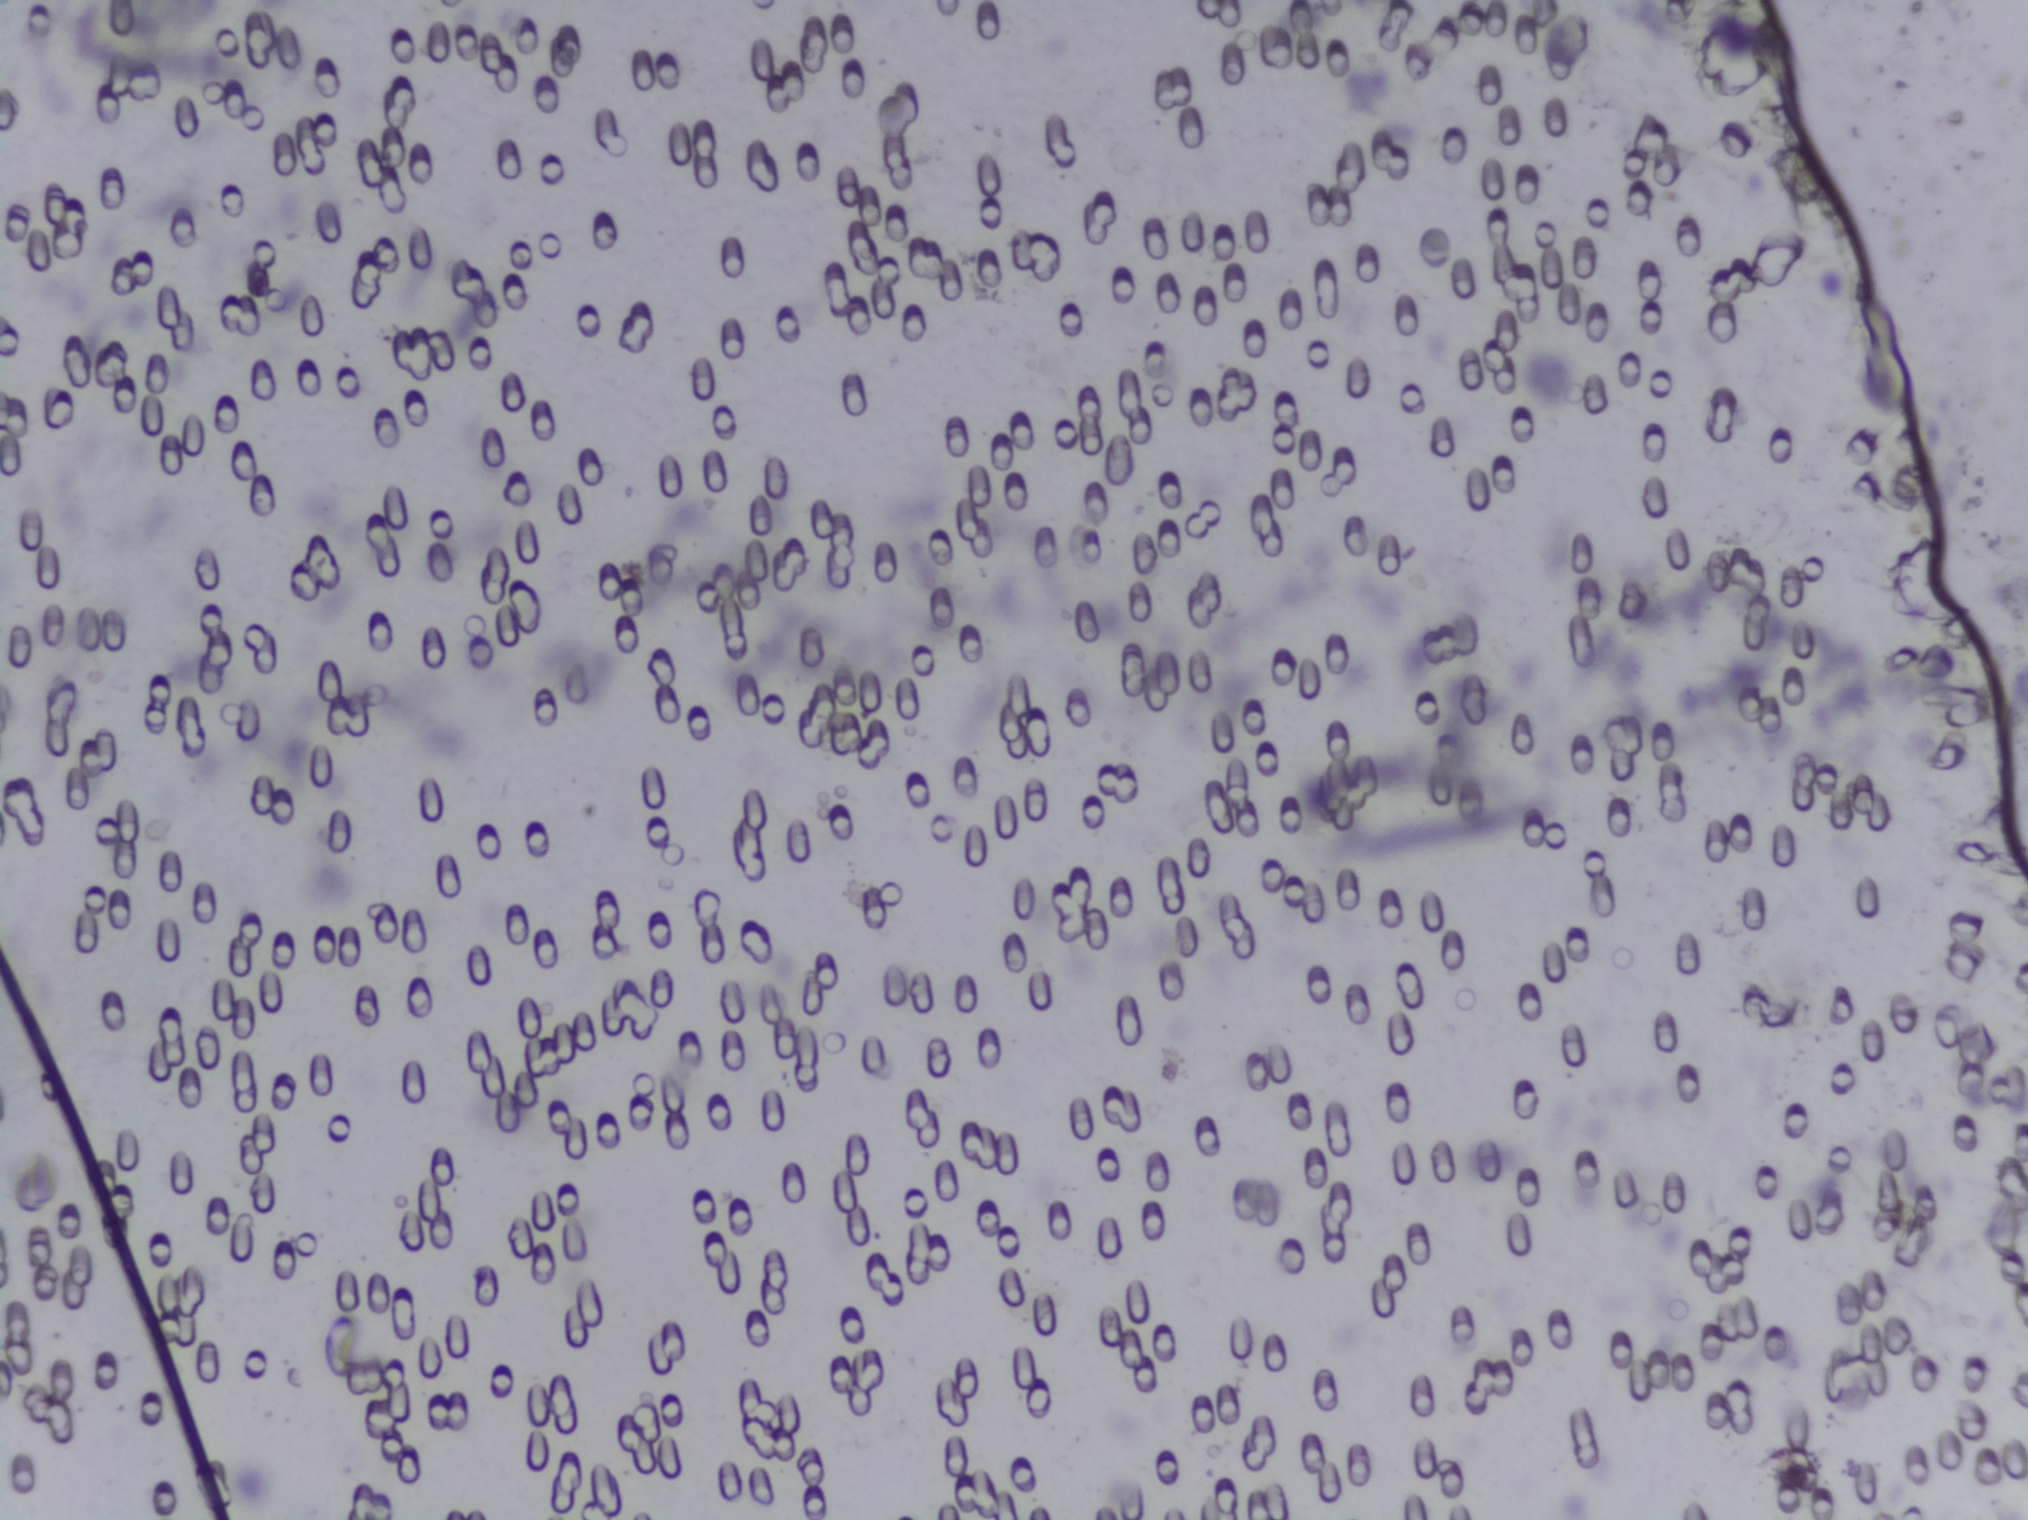
Urine filtration membrane under a 4× objective, photographed by an automated digital microscope.
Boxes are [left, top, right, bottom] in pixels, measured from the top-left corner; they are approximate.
No Schistosoma egg is outlined in this image's expert annotation.